Microscope photograph (4× objective) of a membrane that a urine sample was filtered through.
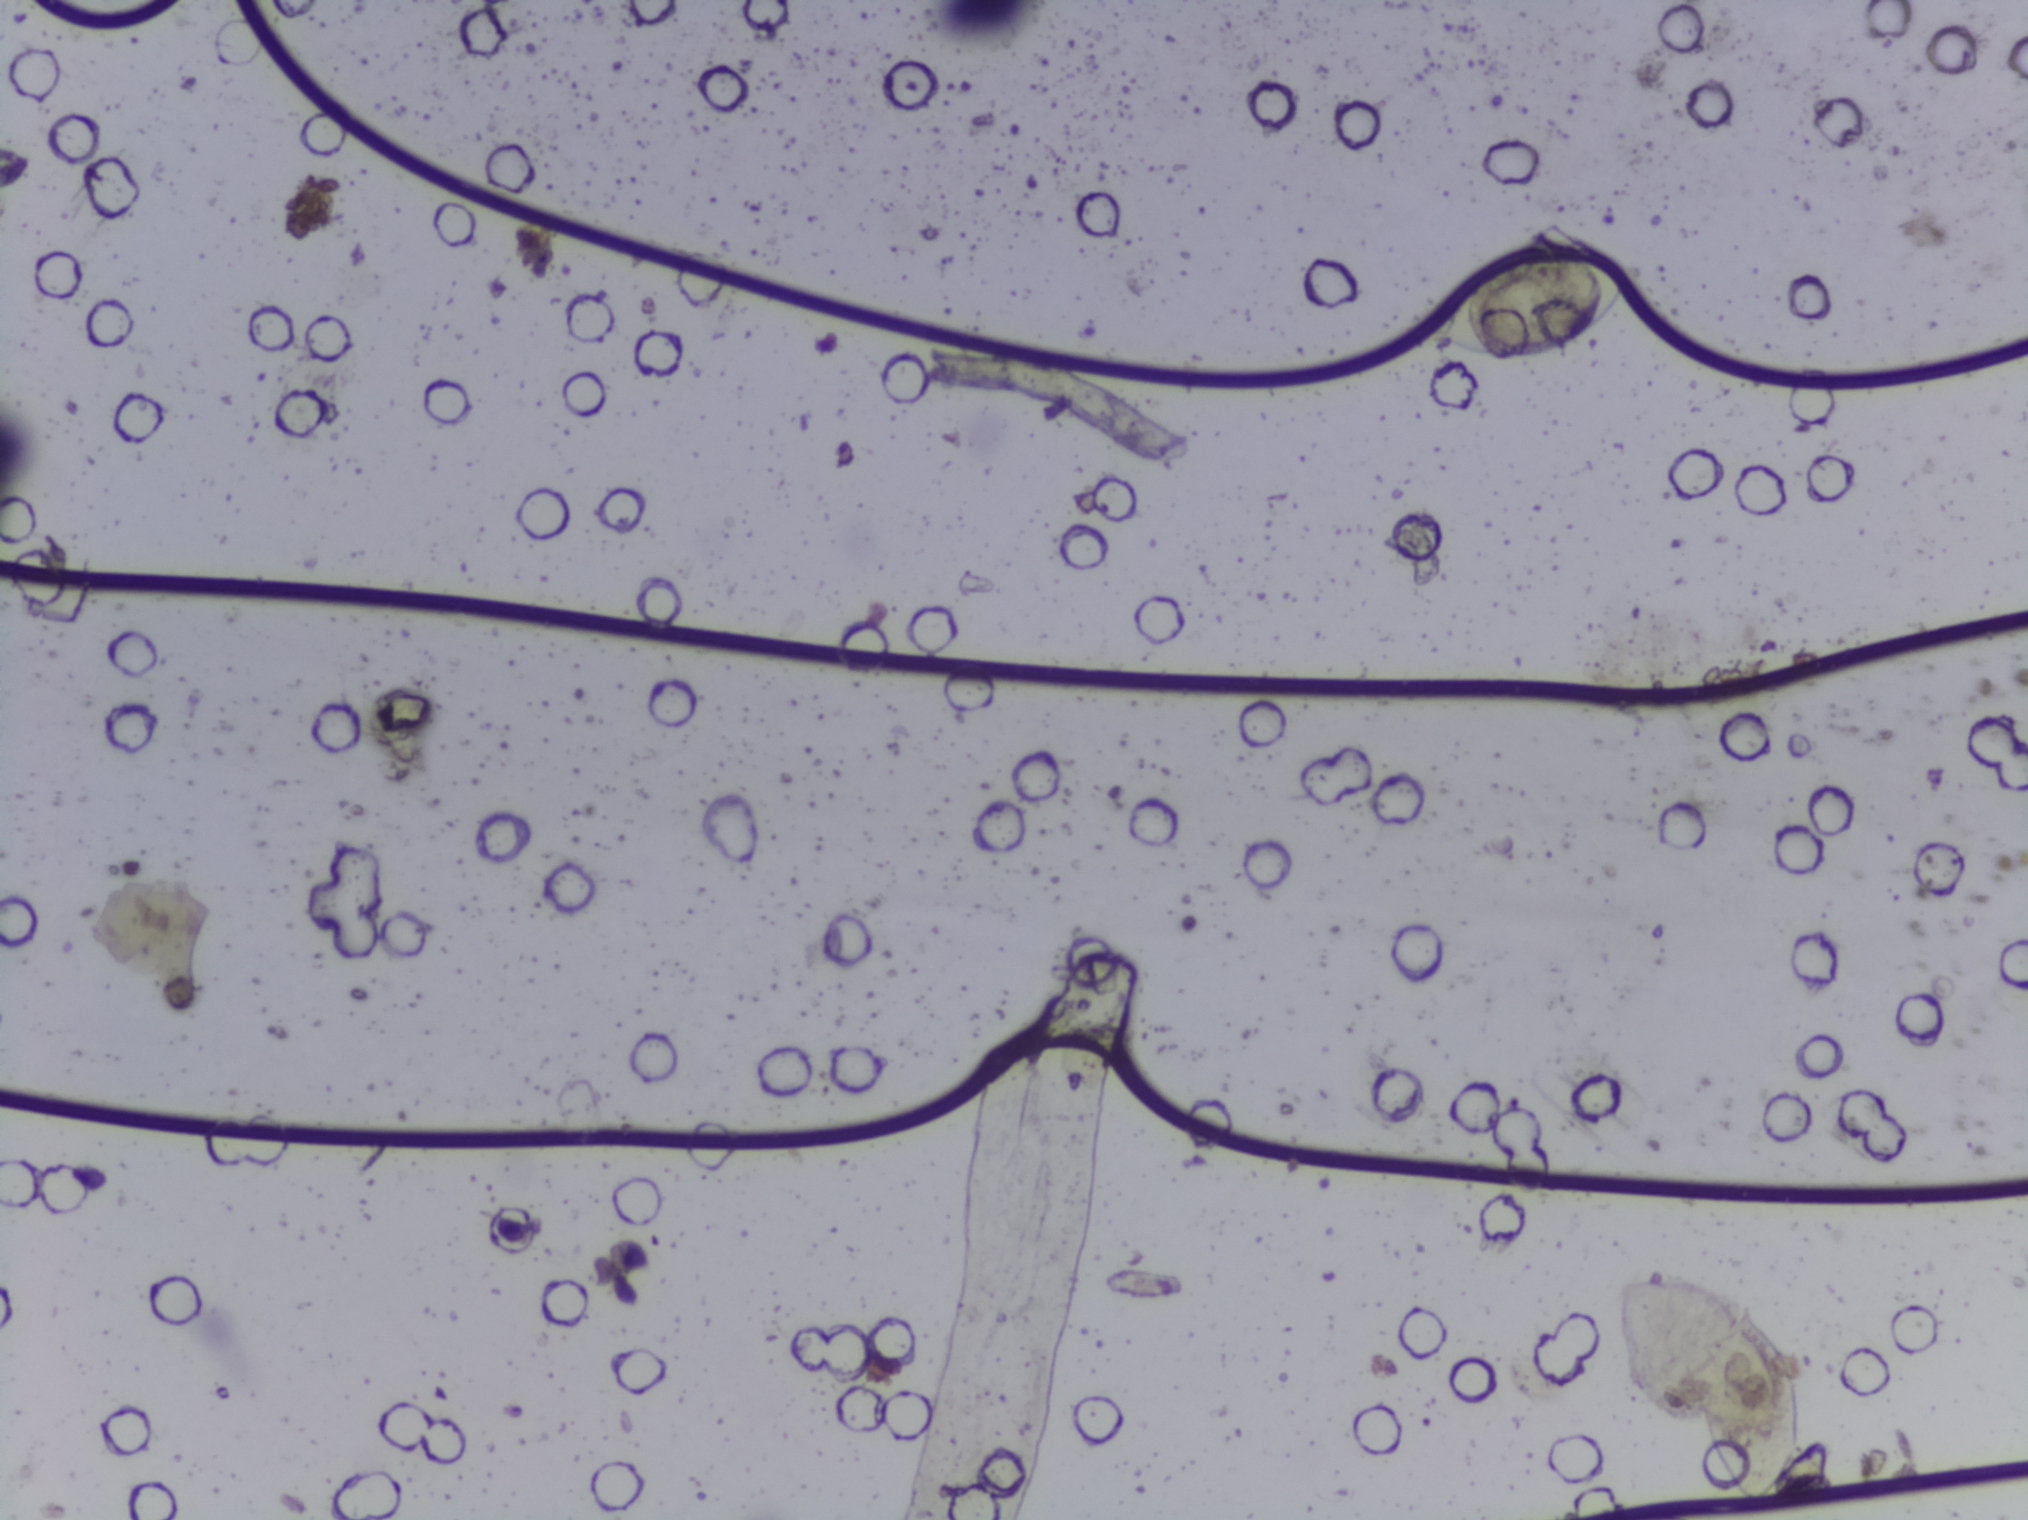
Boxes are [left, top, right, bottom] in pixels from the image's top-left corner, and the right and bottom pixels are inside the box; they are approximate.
{"schistosoma_egg_areas_xyxy_px": [[1424, 251, 1633, 362], [1682, 1298, 1809, 1513]]}
An outlined area can hold more than one egg.